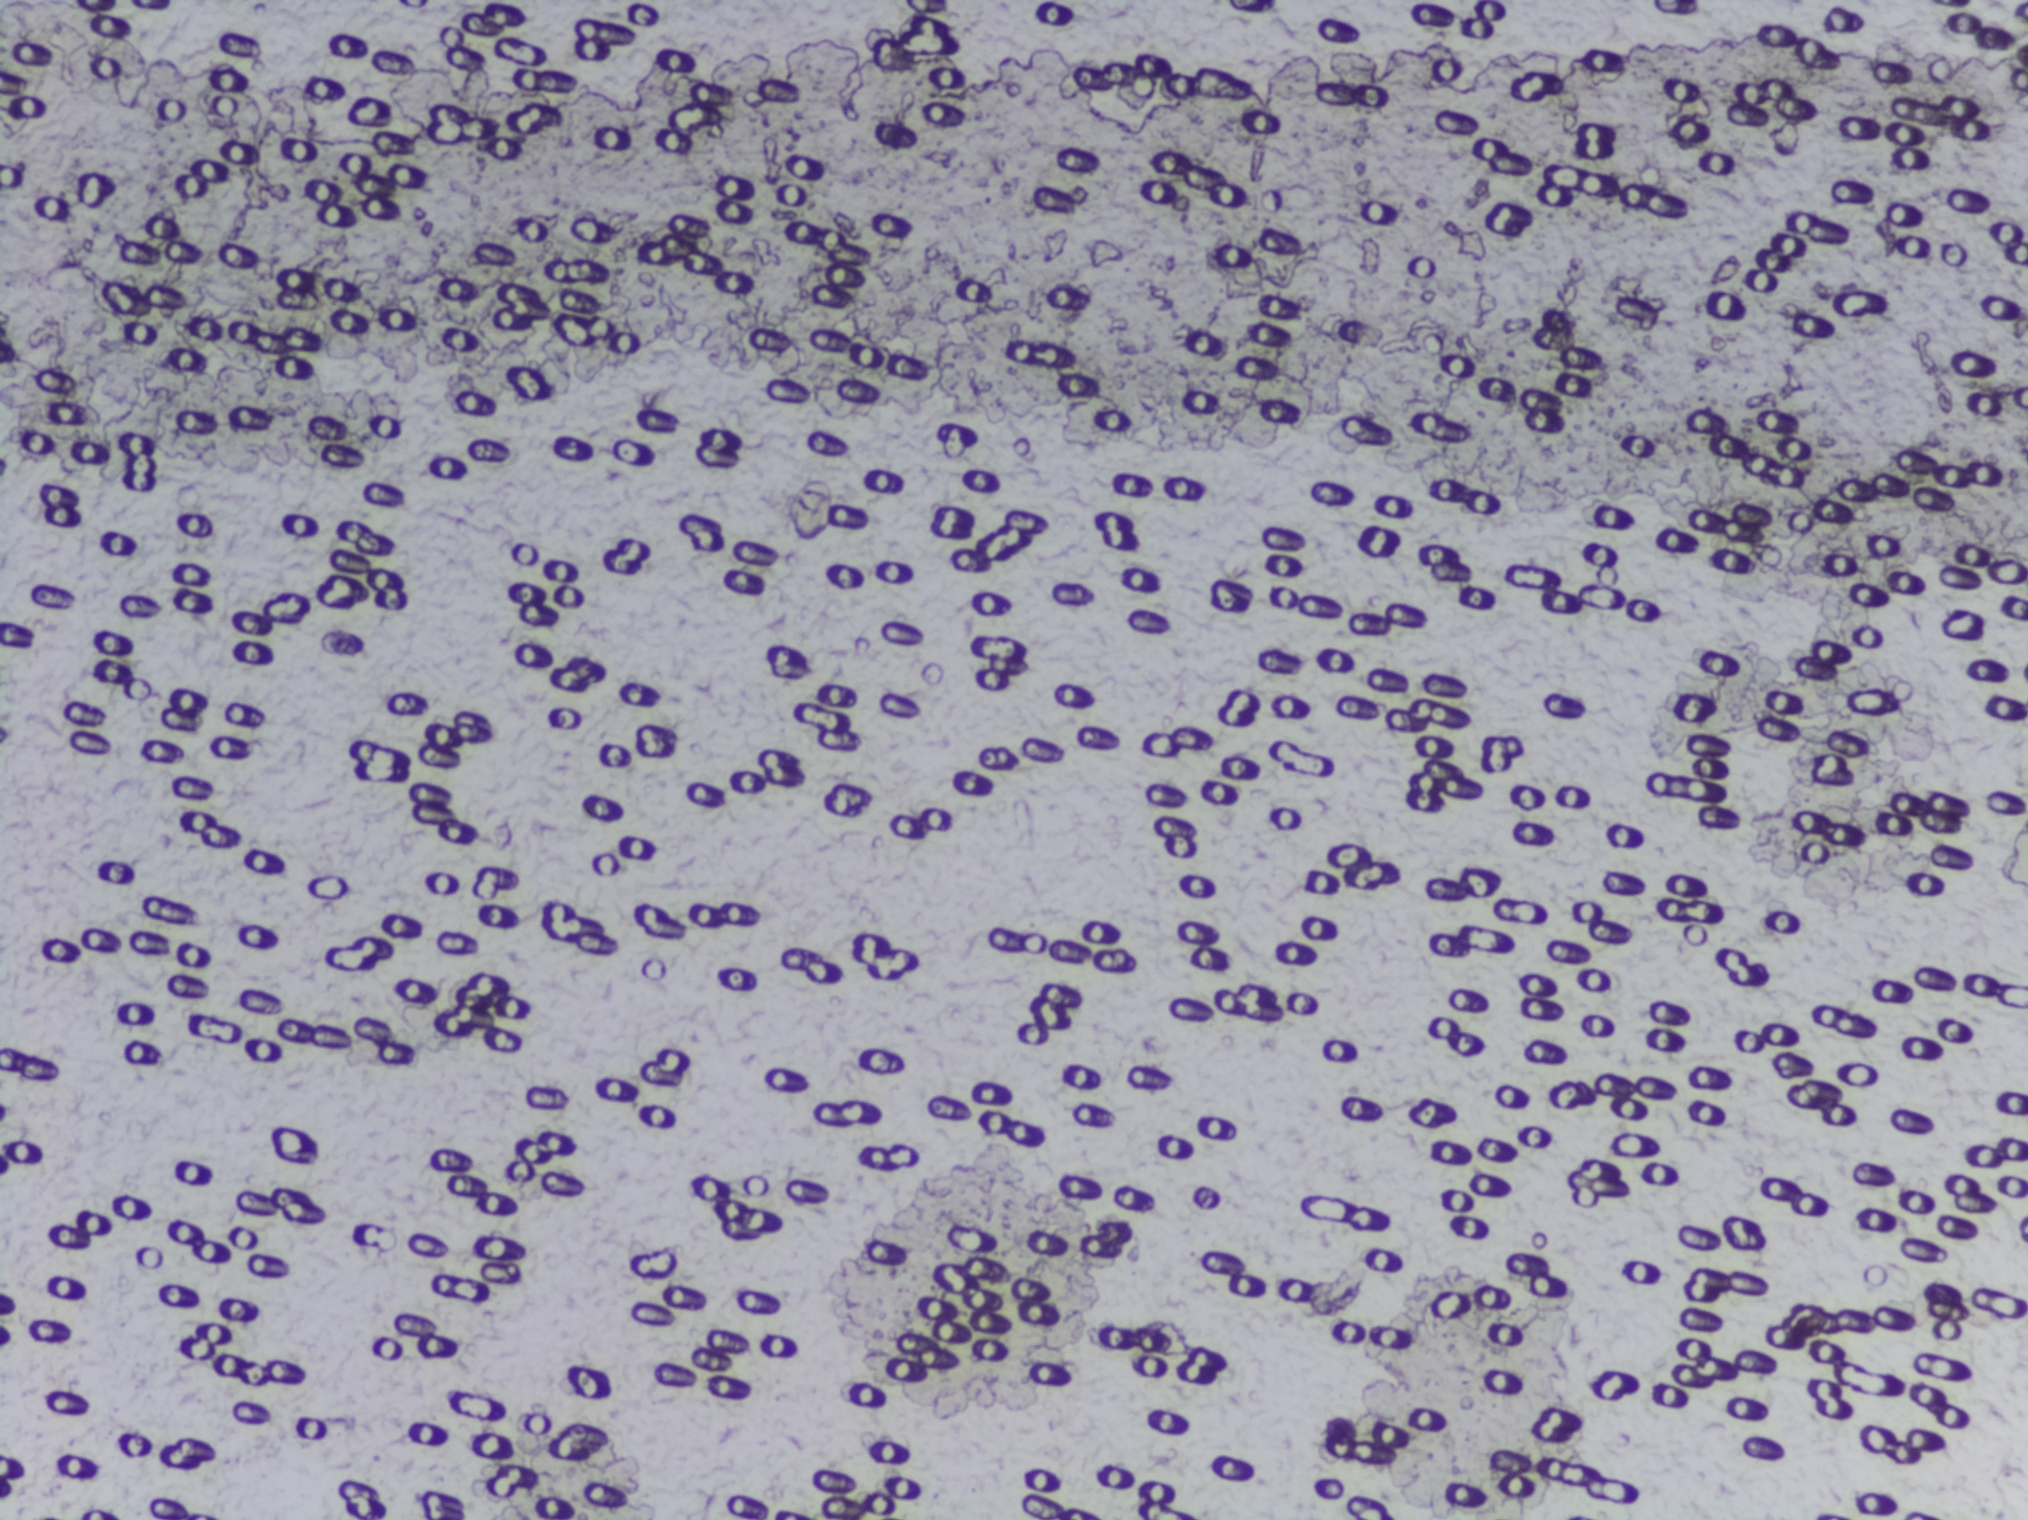
Photograph from an automated digital microscope: urine filter membrane, 4× objective.
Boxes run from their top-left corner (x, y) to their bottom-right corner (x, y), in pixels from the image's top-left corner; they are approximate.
The expert annotation marks no Schistosoma egg in this field of view.